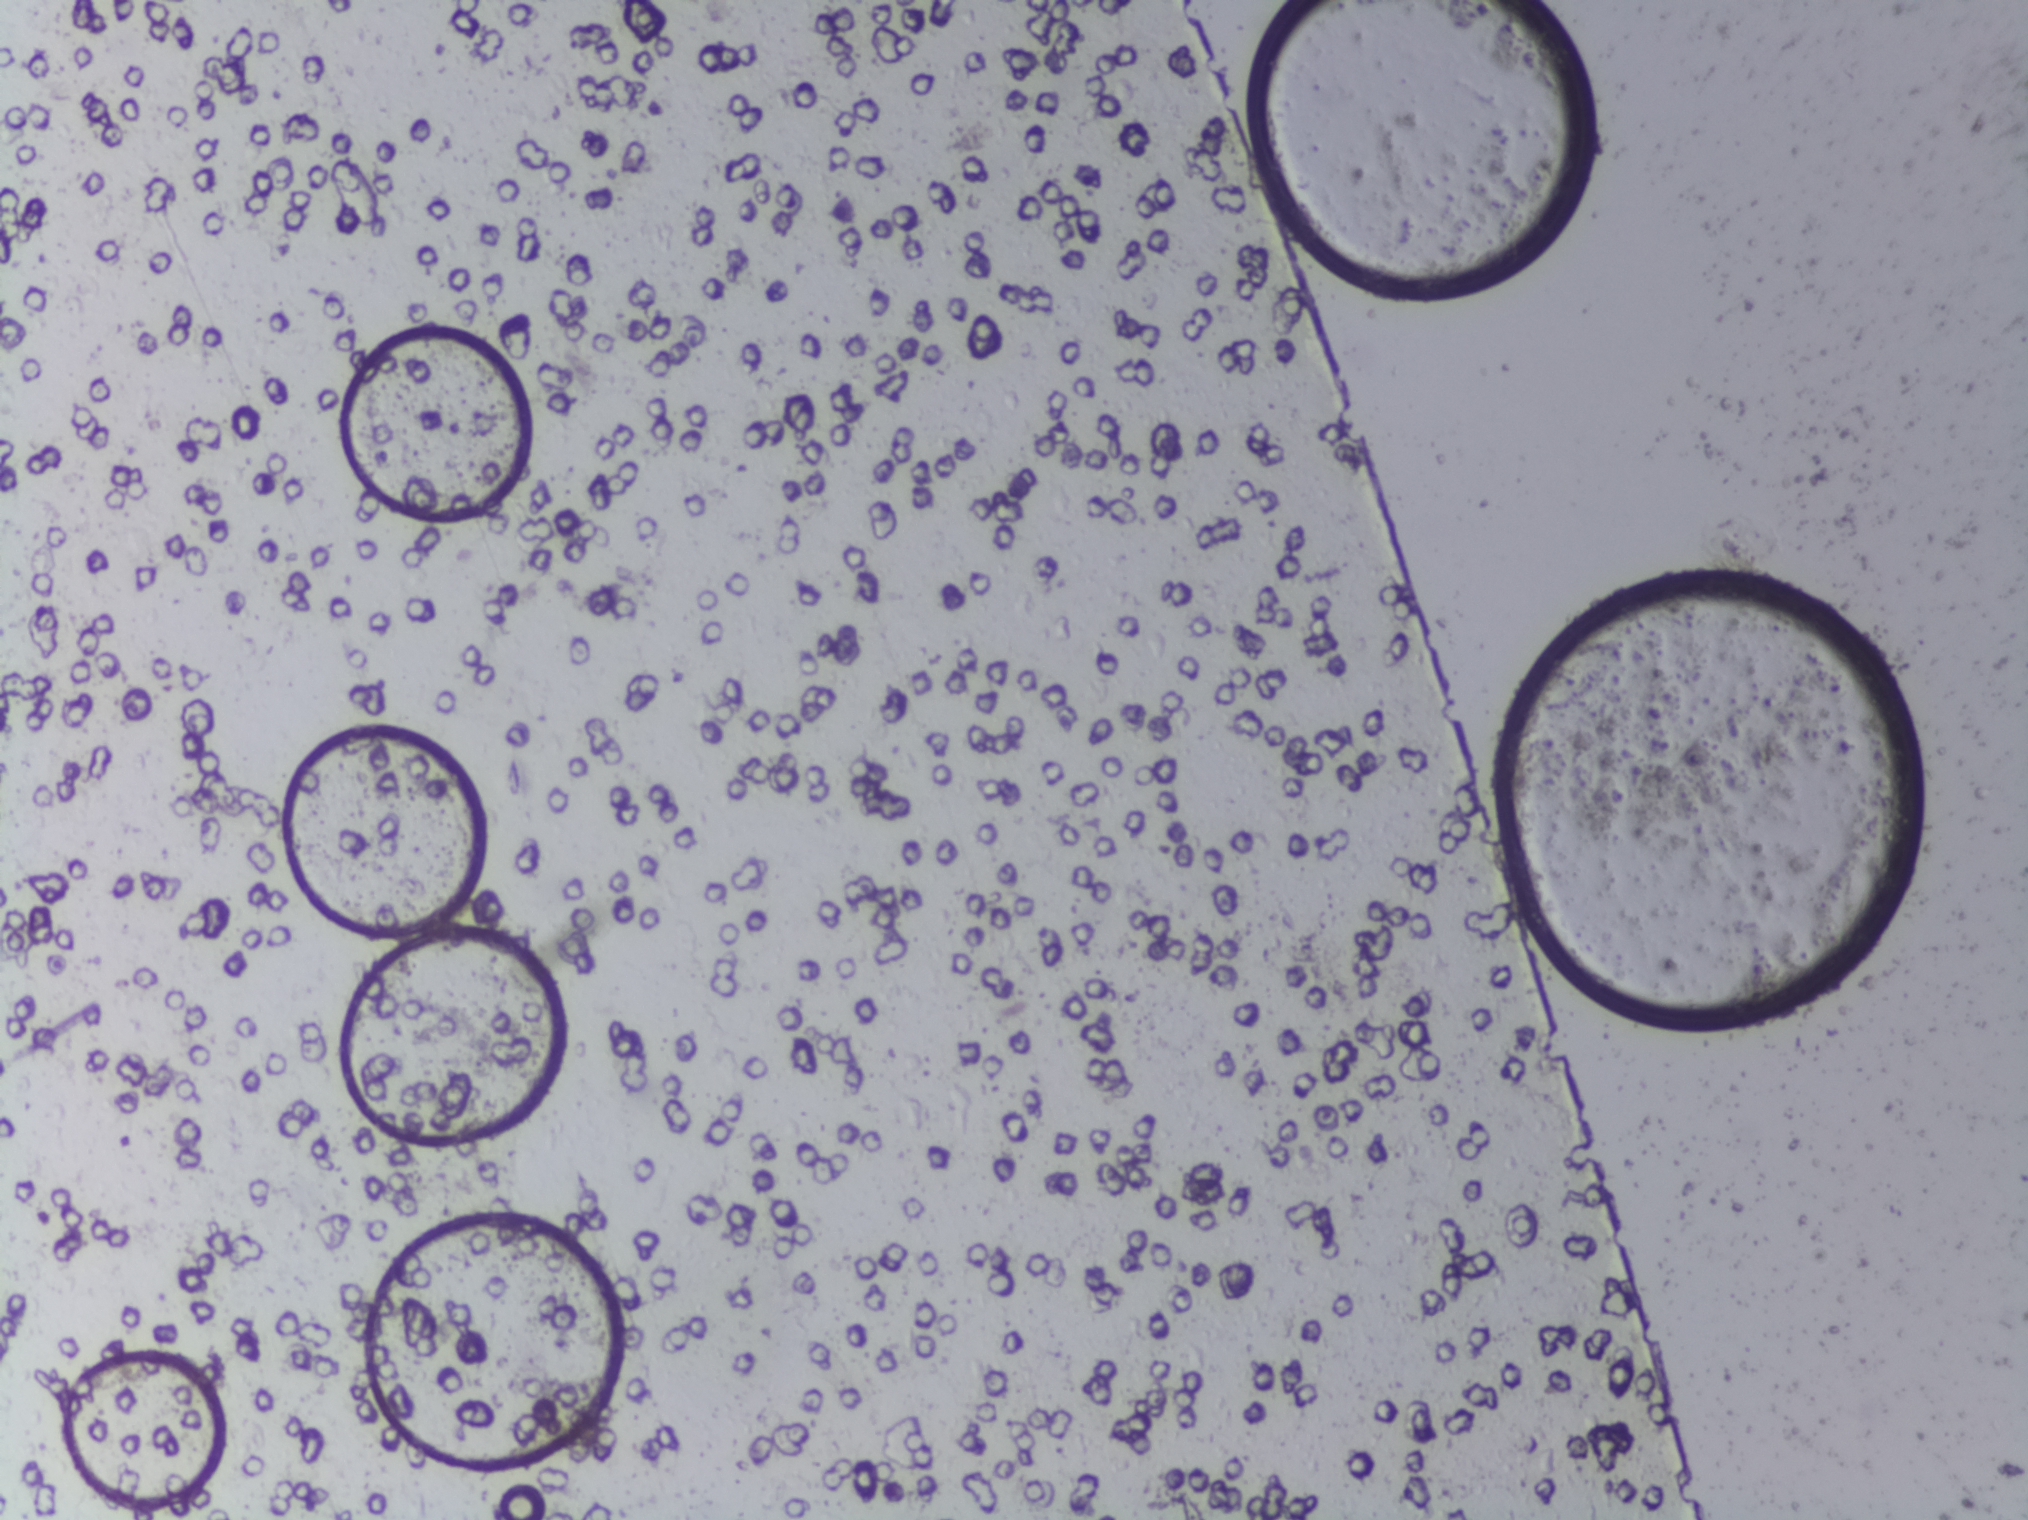
Photomicrograph of a urine filtration membrane, 4× objective.
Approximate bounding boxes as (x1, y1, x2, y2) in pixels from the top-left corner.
No Schistosoma egg is outlined in this image's expert annotation.